Urine filtration membrane under a 4× objective, photographed by an automated digital microscope.
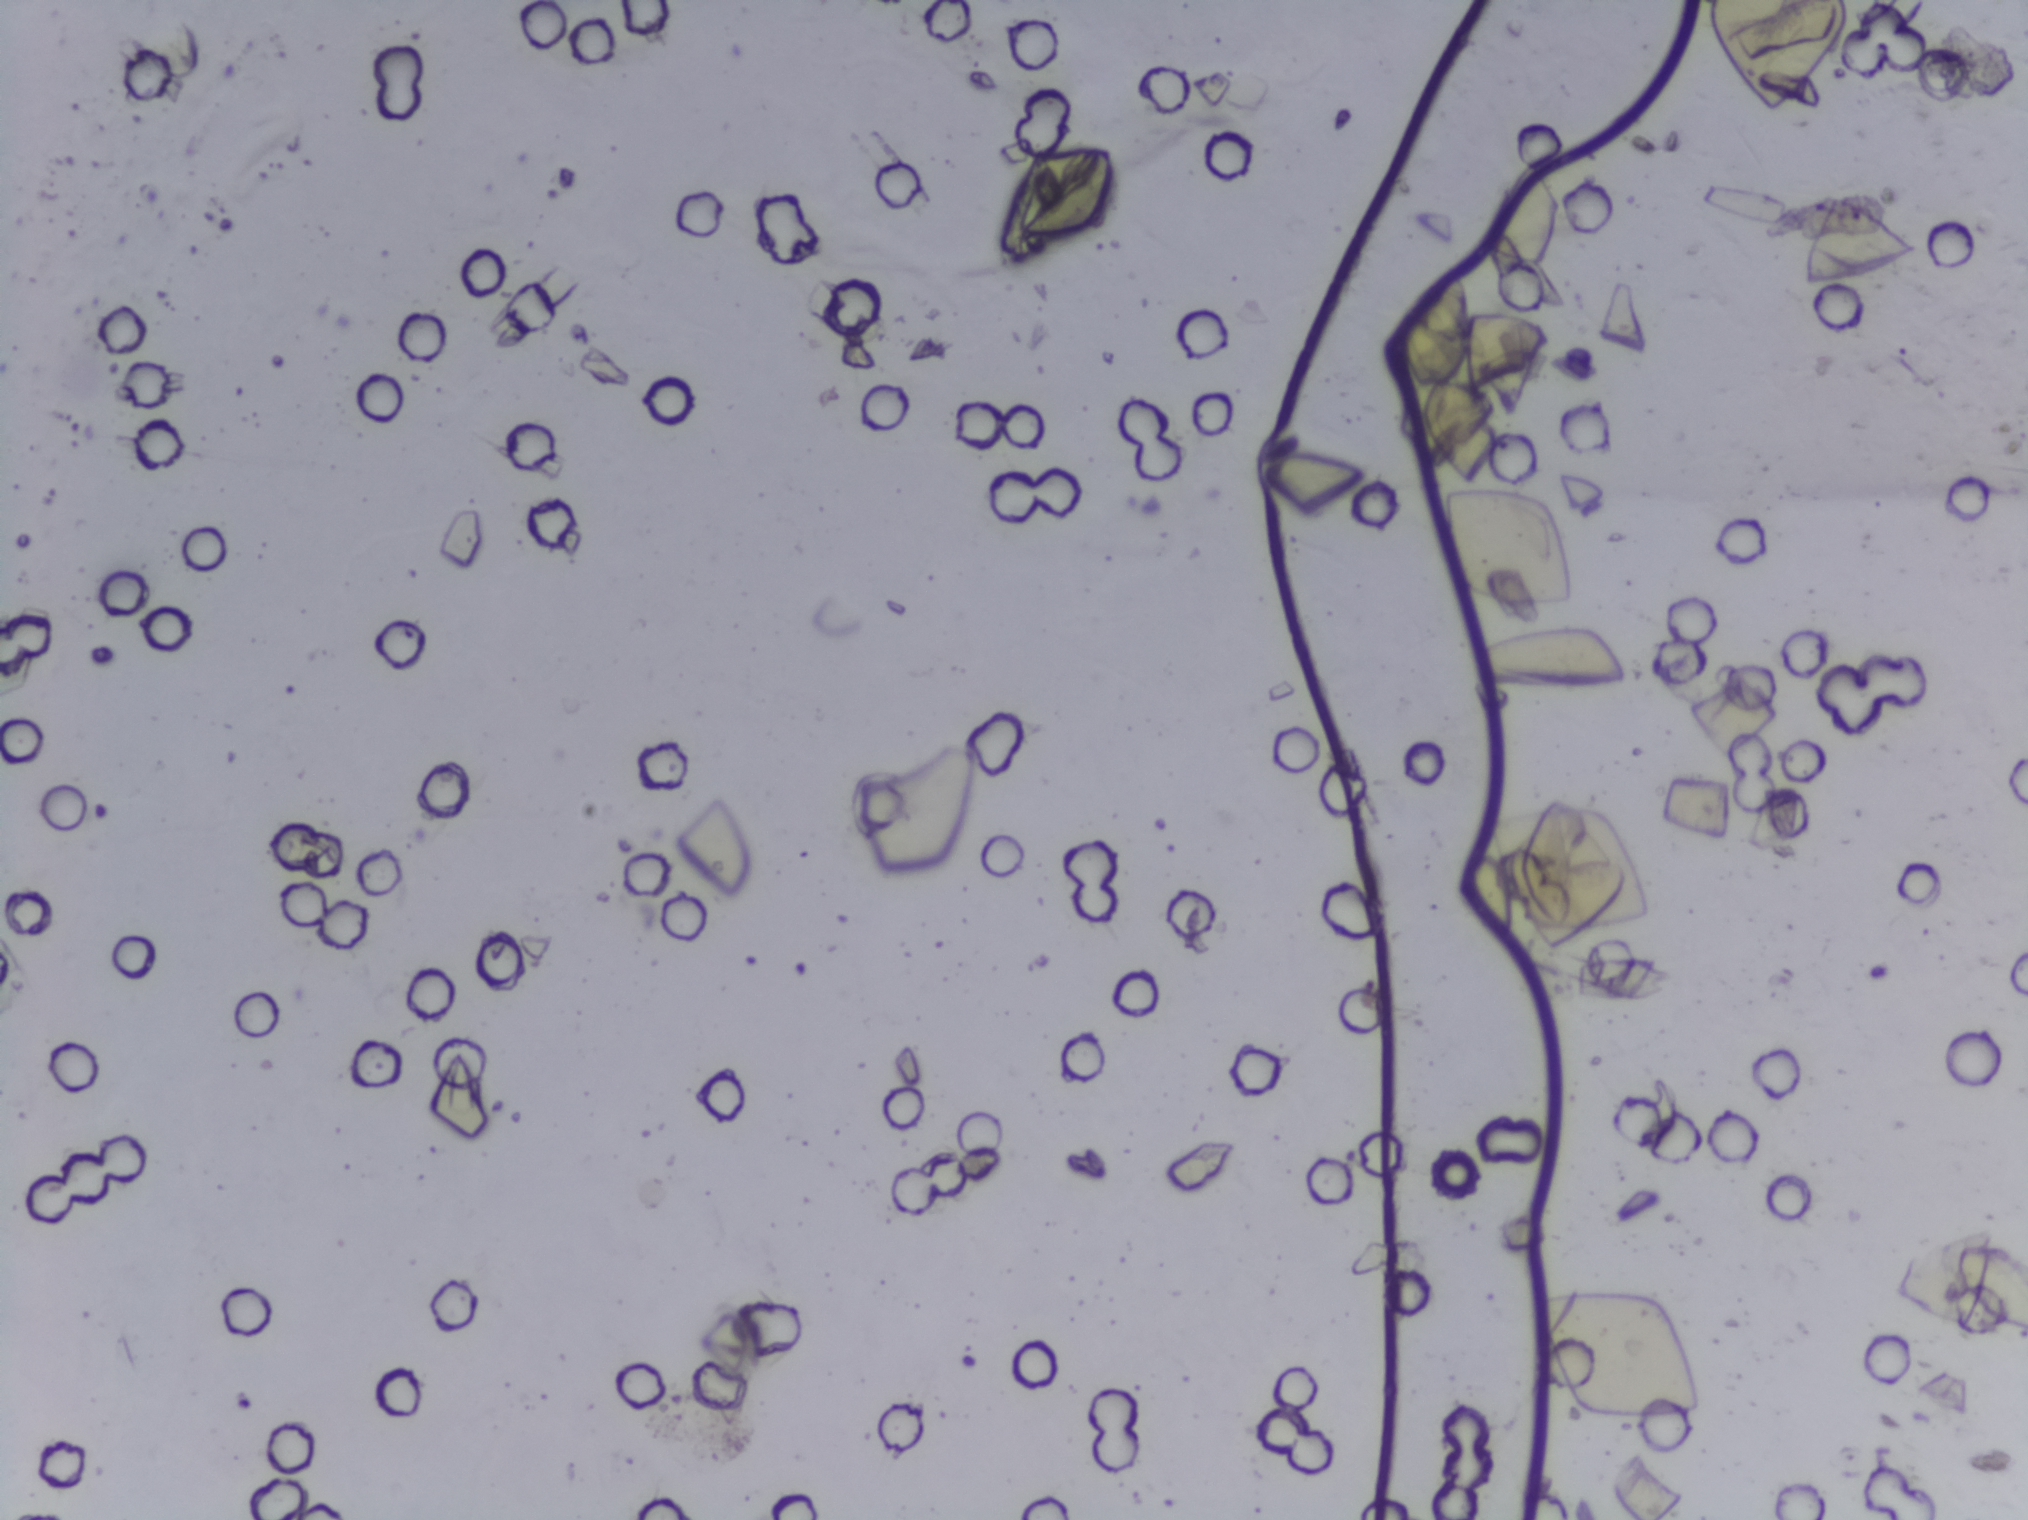
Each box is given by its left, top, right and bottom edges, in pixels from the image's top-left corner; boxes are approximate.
Schistosoma eggs: none outlined.